One field of view of a urine filter membrane, 4× objective, 2028 × 1520 pixels.
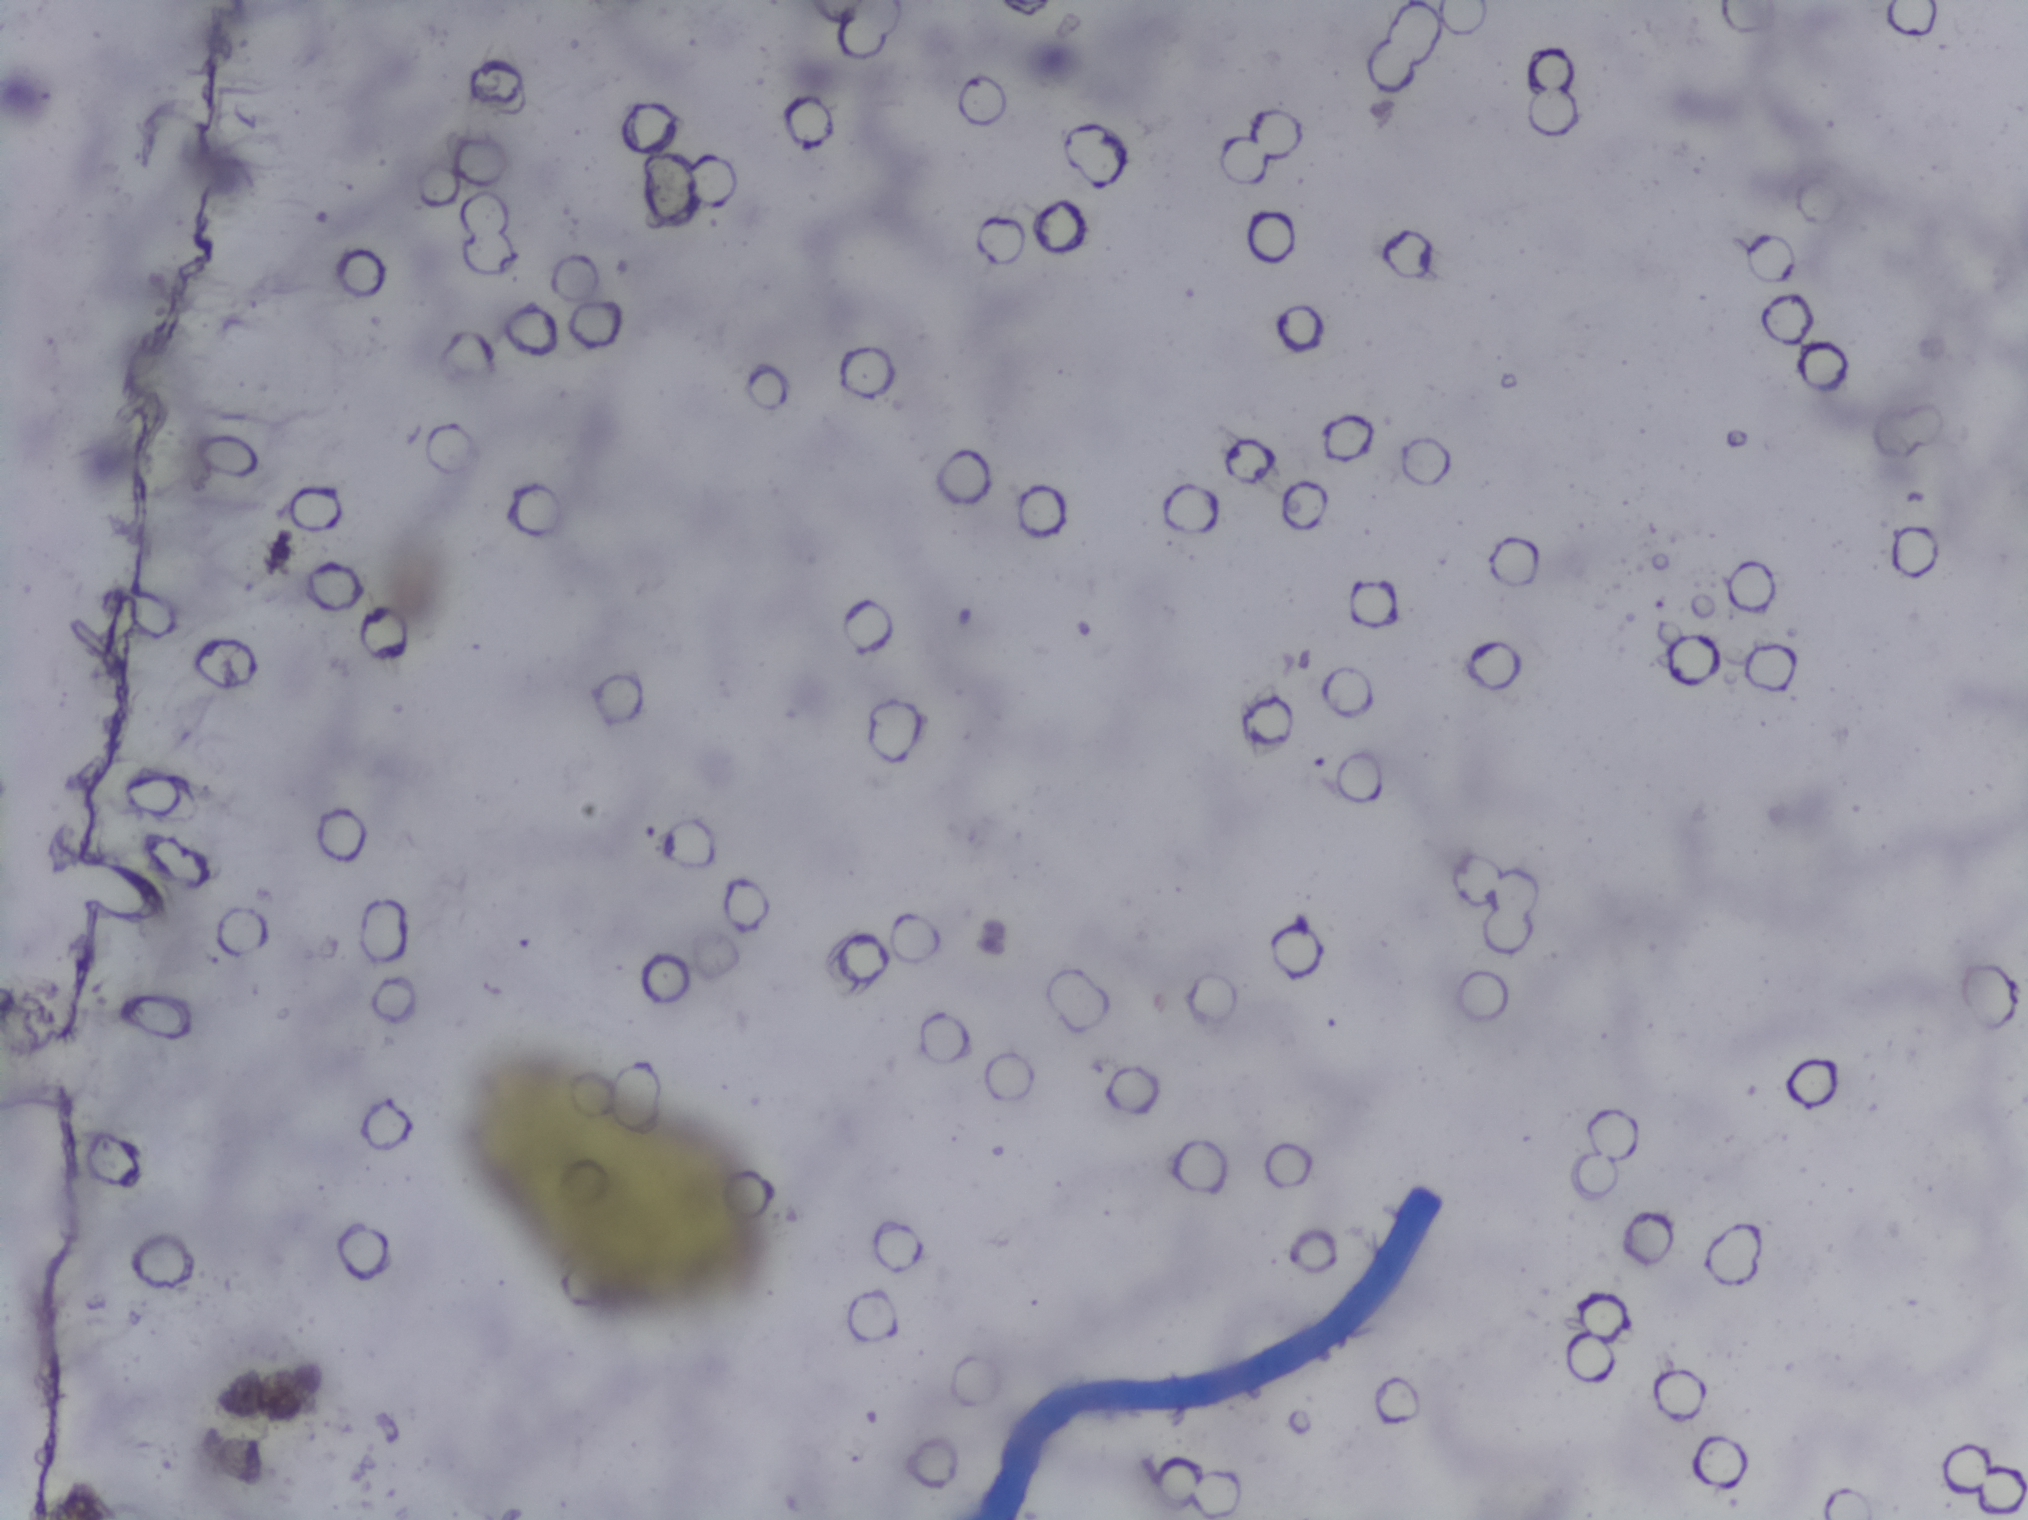
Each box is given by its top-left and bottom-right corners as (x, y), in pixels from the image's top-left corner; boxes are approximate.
No area of this image was outlined as a Schistosoma egg.